One field of view of a urine filter membrane, 4× objective, 2028 × 1520 pixels.
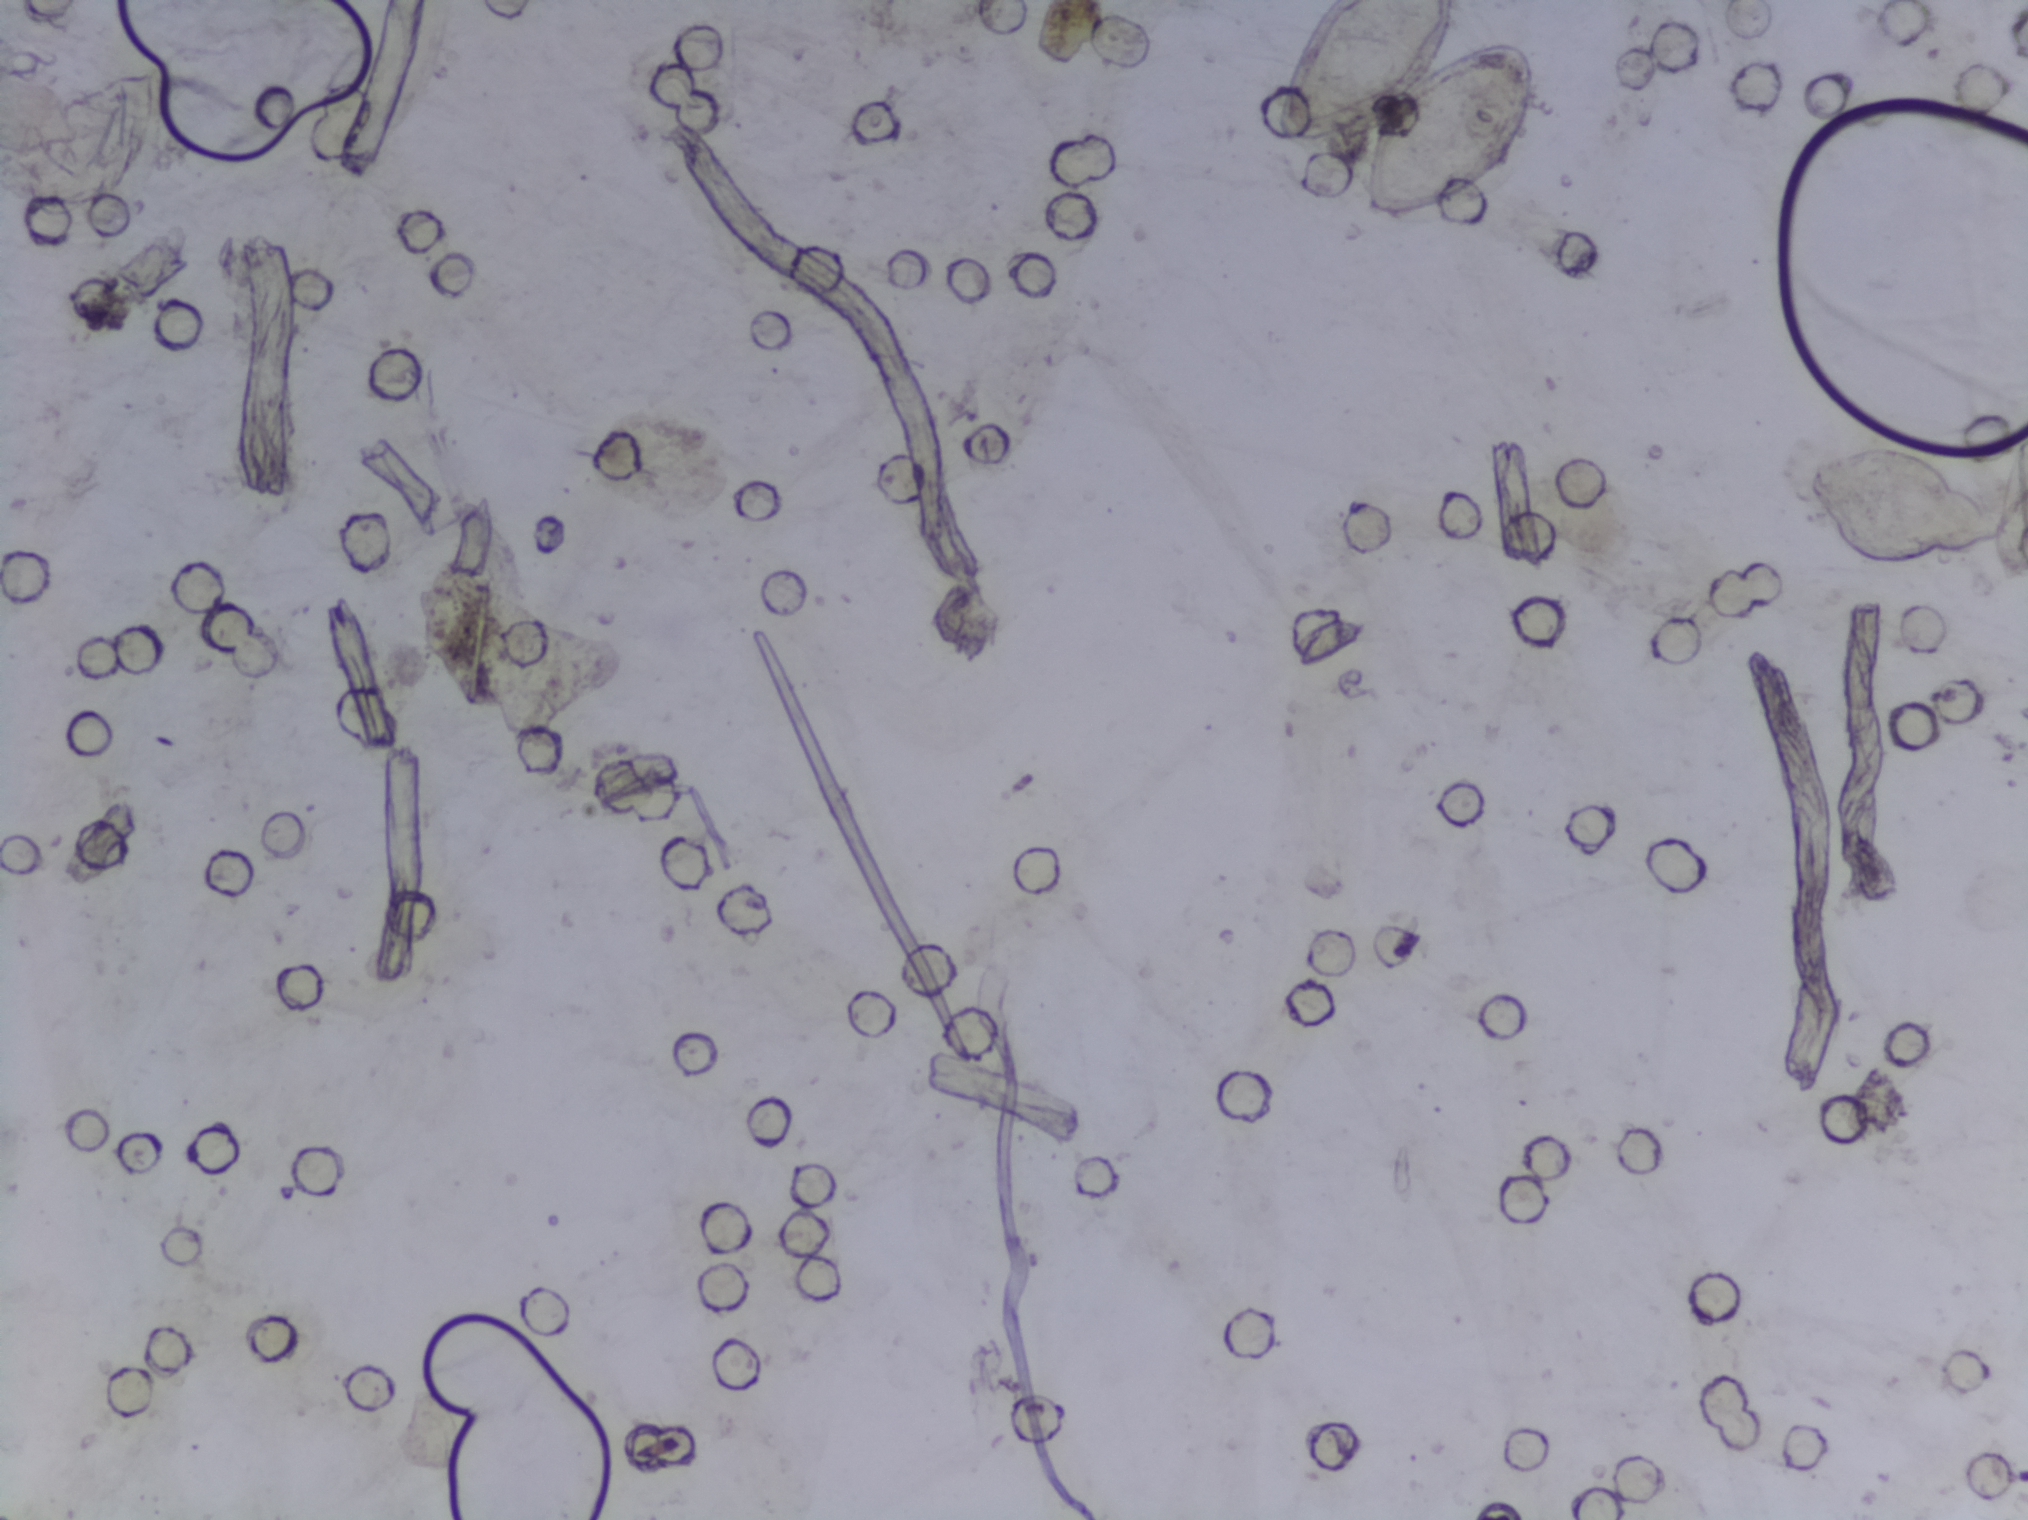
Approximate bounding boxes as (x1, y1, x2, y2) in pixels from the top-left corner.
Schistosoma egg areas, outlined: (18, 67, 158, 218); (1272, 0, 1539, 226) (reaching the top edge of the frame). A single outlined area may contain several eggs.